One field of view of a urine filter membrane, 4× objective, 2028 × 1520 pixels. The field of view is about 1.5 mm × 1.1 mm.
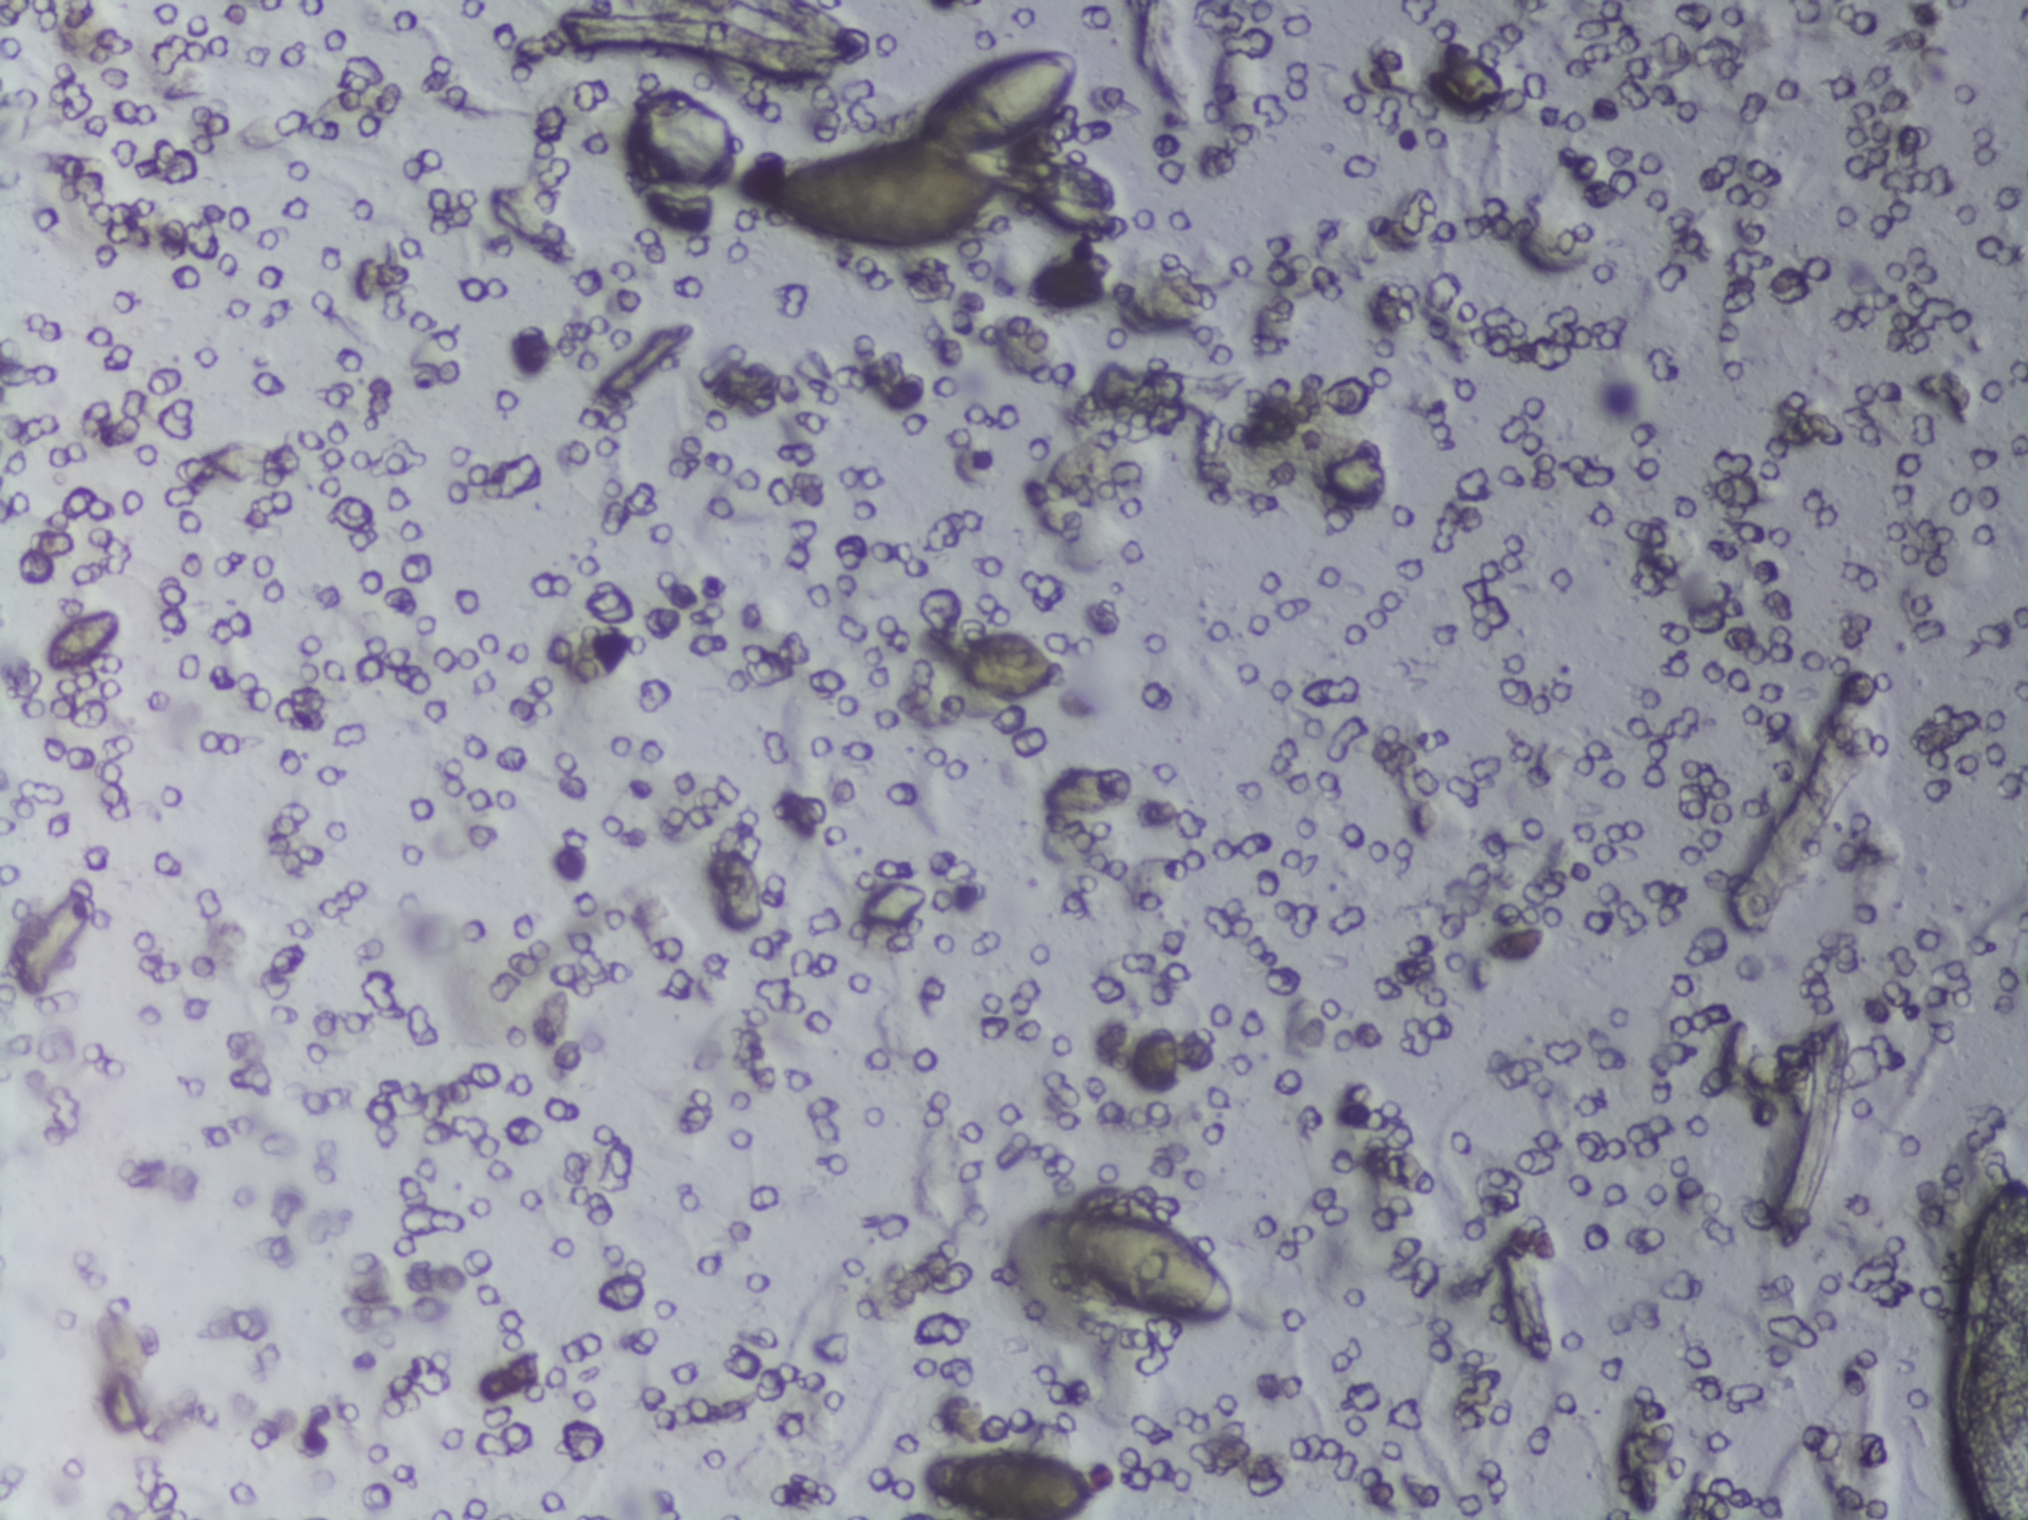
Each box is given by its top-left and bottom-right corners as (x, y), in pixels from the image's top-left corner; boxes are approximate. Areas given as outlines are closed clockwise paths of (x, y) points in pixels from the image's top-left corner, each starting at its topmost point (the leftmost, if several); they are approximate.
The expert annotation outlines Schistosoma eggs in three areas, left to right: outline (1041, 51), (1069, 55), (1072, 88), (1036, 133), (965, 157), (993, 169), (1002, 189), (963, 232), (937, 244), (886, 246), (802, 229), (768, 205), (765, 187), (799, 168), (861, 147), (907, 144), (913, 126), (945, 100), (965, 70); box top-left (927, 1450), bottom-right (1096, 1519) (reaching the bottom edge of the frame); box top-left (1053, 1211), bottom-right (1240, 1326). An outlined area can hold more than one egg.